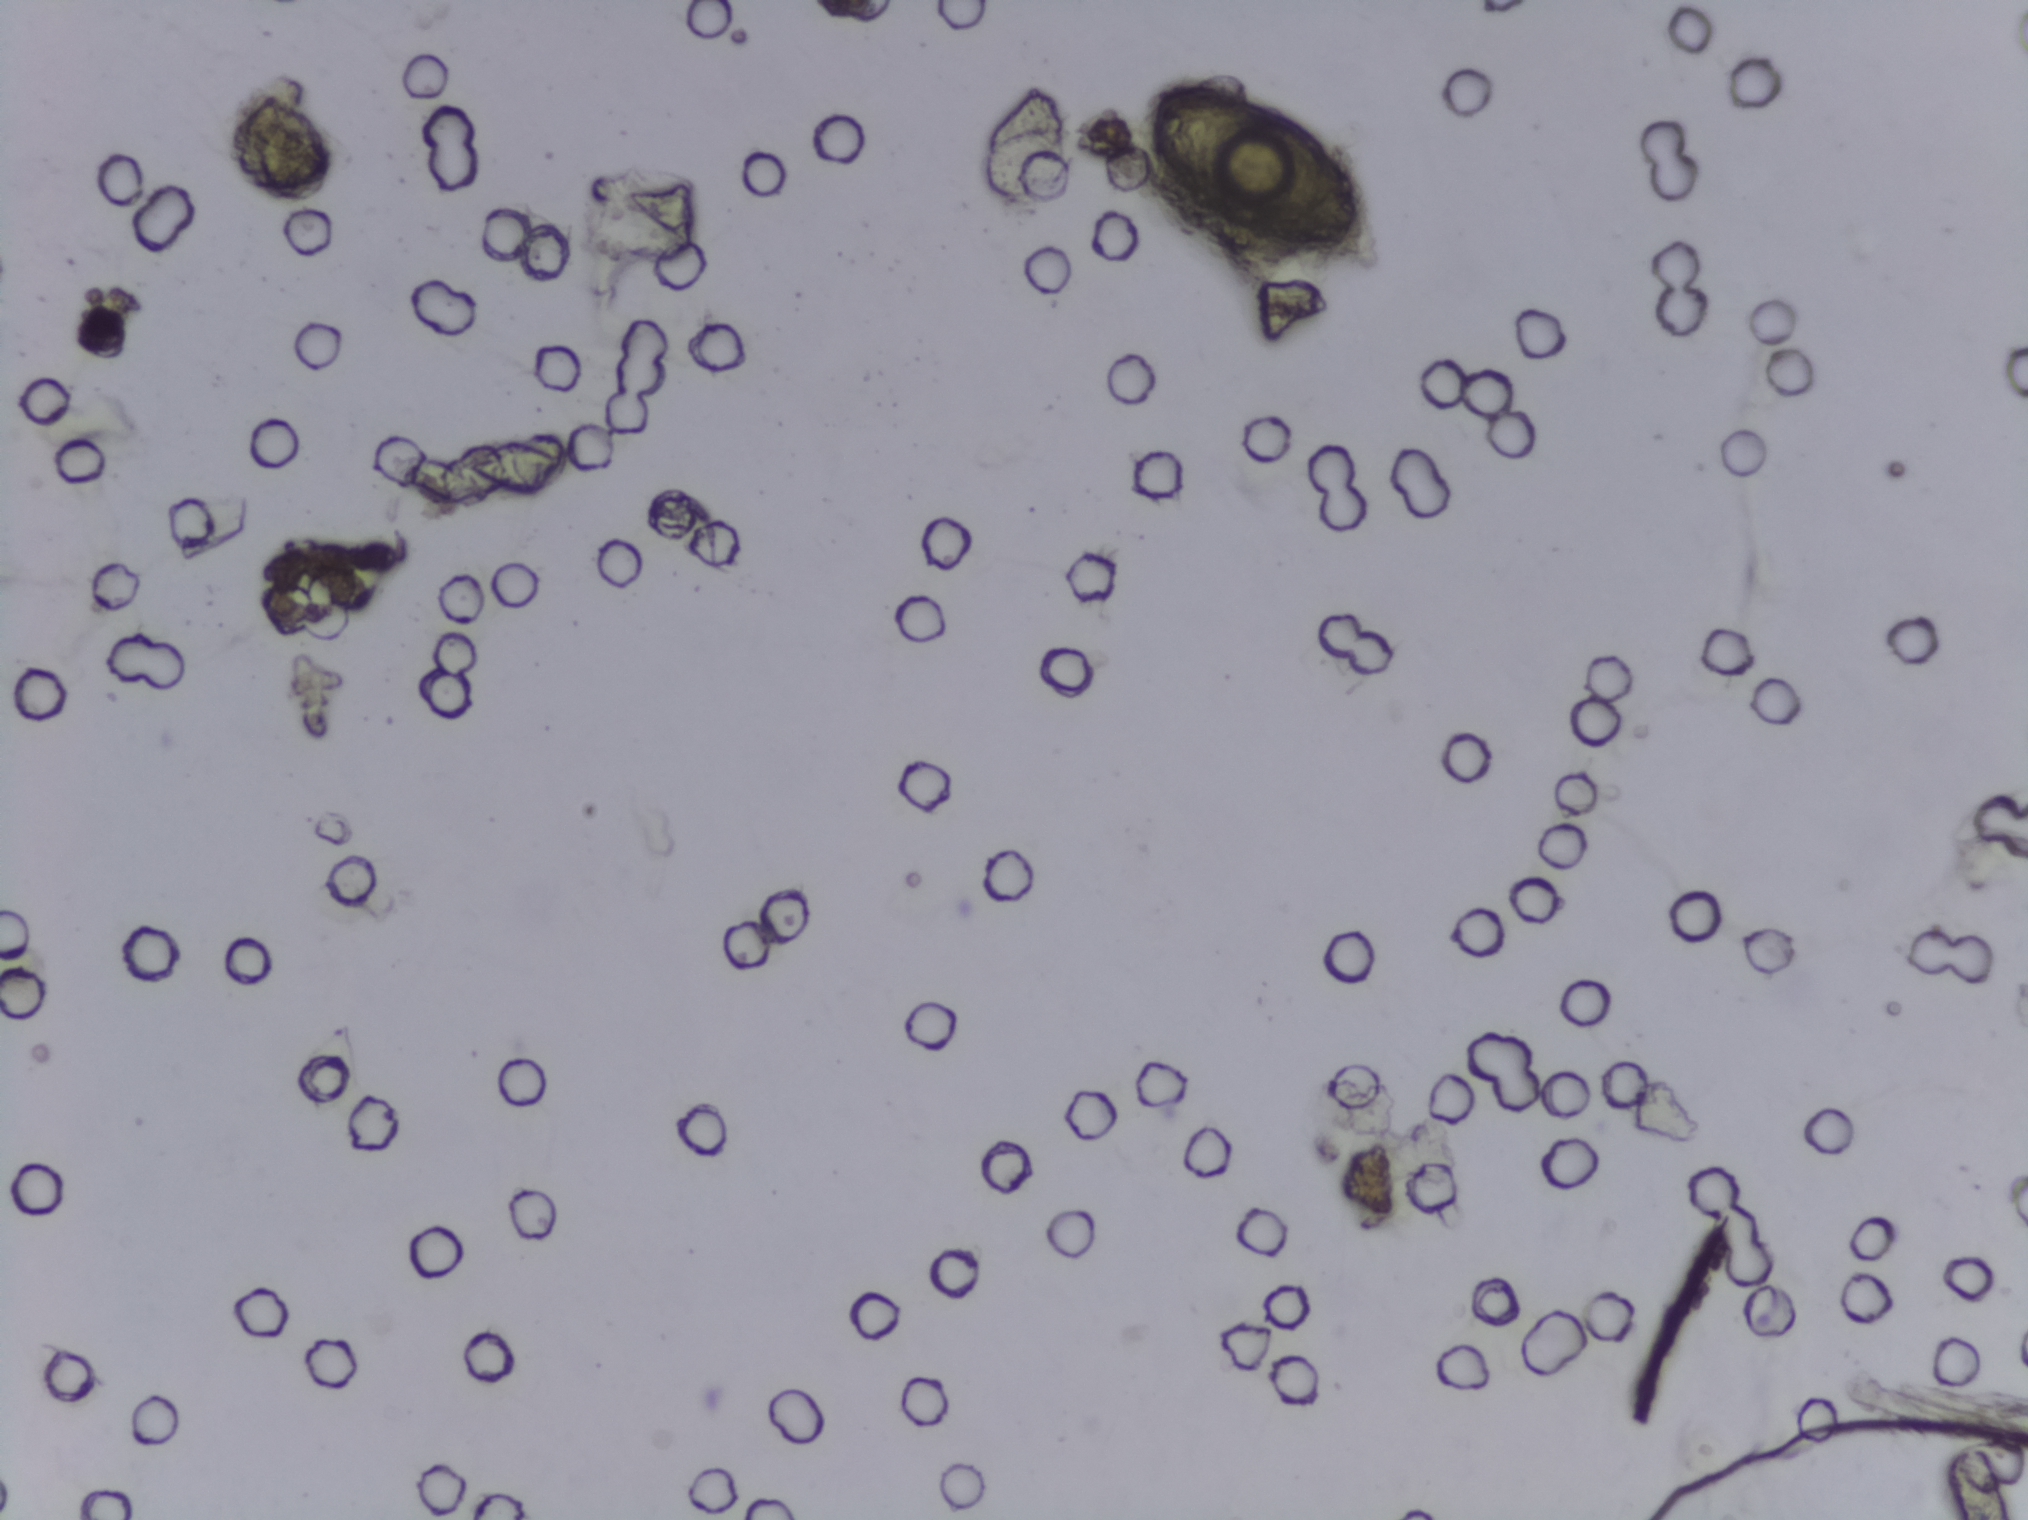
Microscope photograph (4× objective) of a membrane that a urine sample was filtered through. The image covers about 1.5 × 1.1 mm of the membrane.
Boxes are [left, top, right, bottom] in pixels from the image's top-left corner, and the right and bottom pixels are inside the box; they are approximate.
{"schistosoma_egg_areas_xyxy_px": [[1148, 85, 1370, 252]]}
Eggs that touch can end up inside the same outlined area.